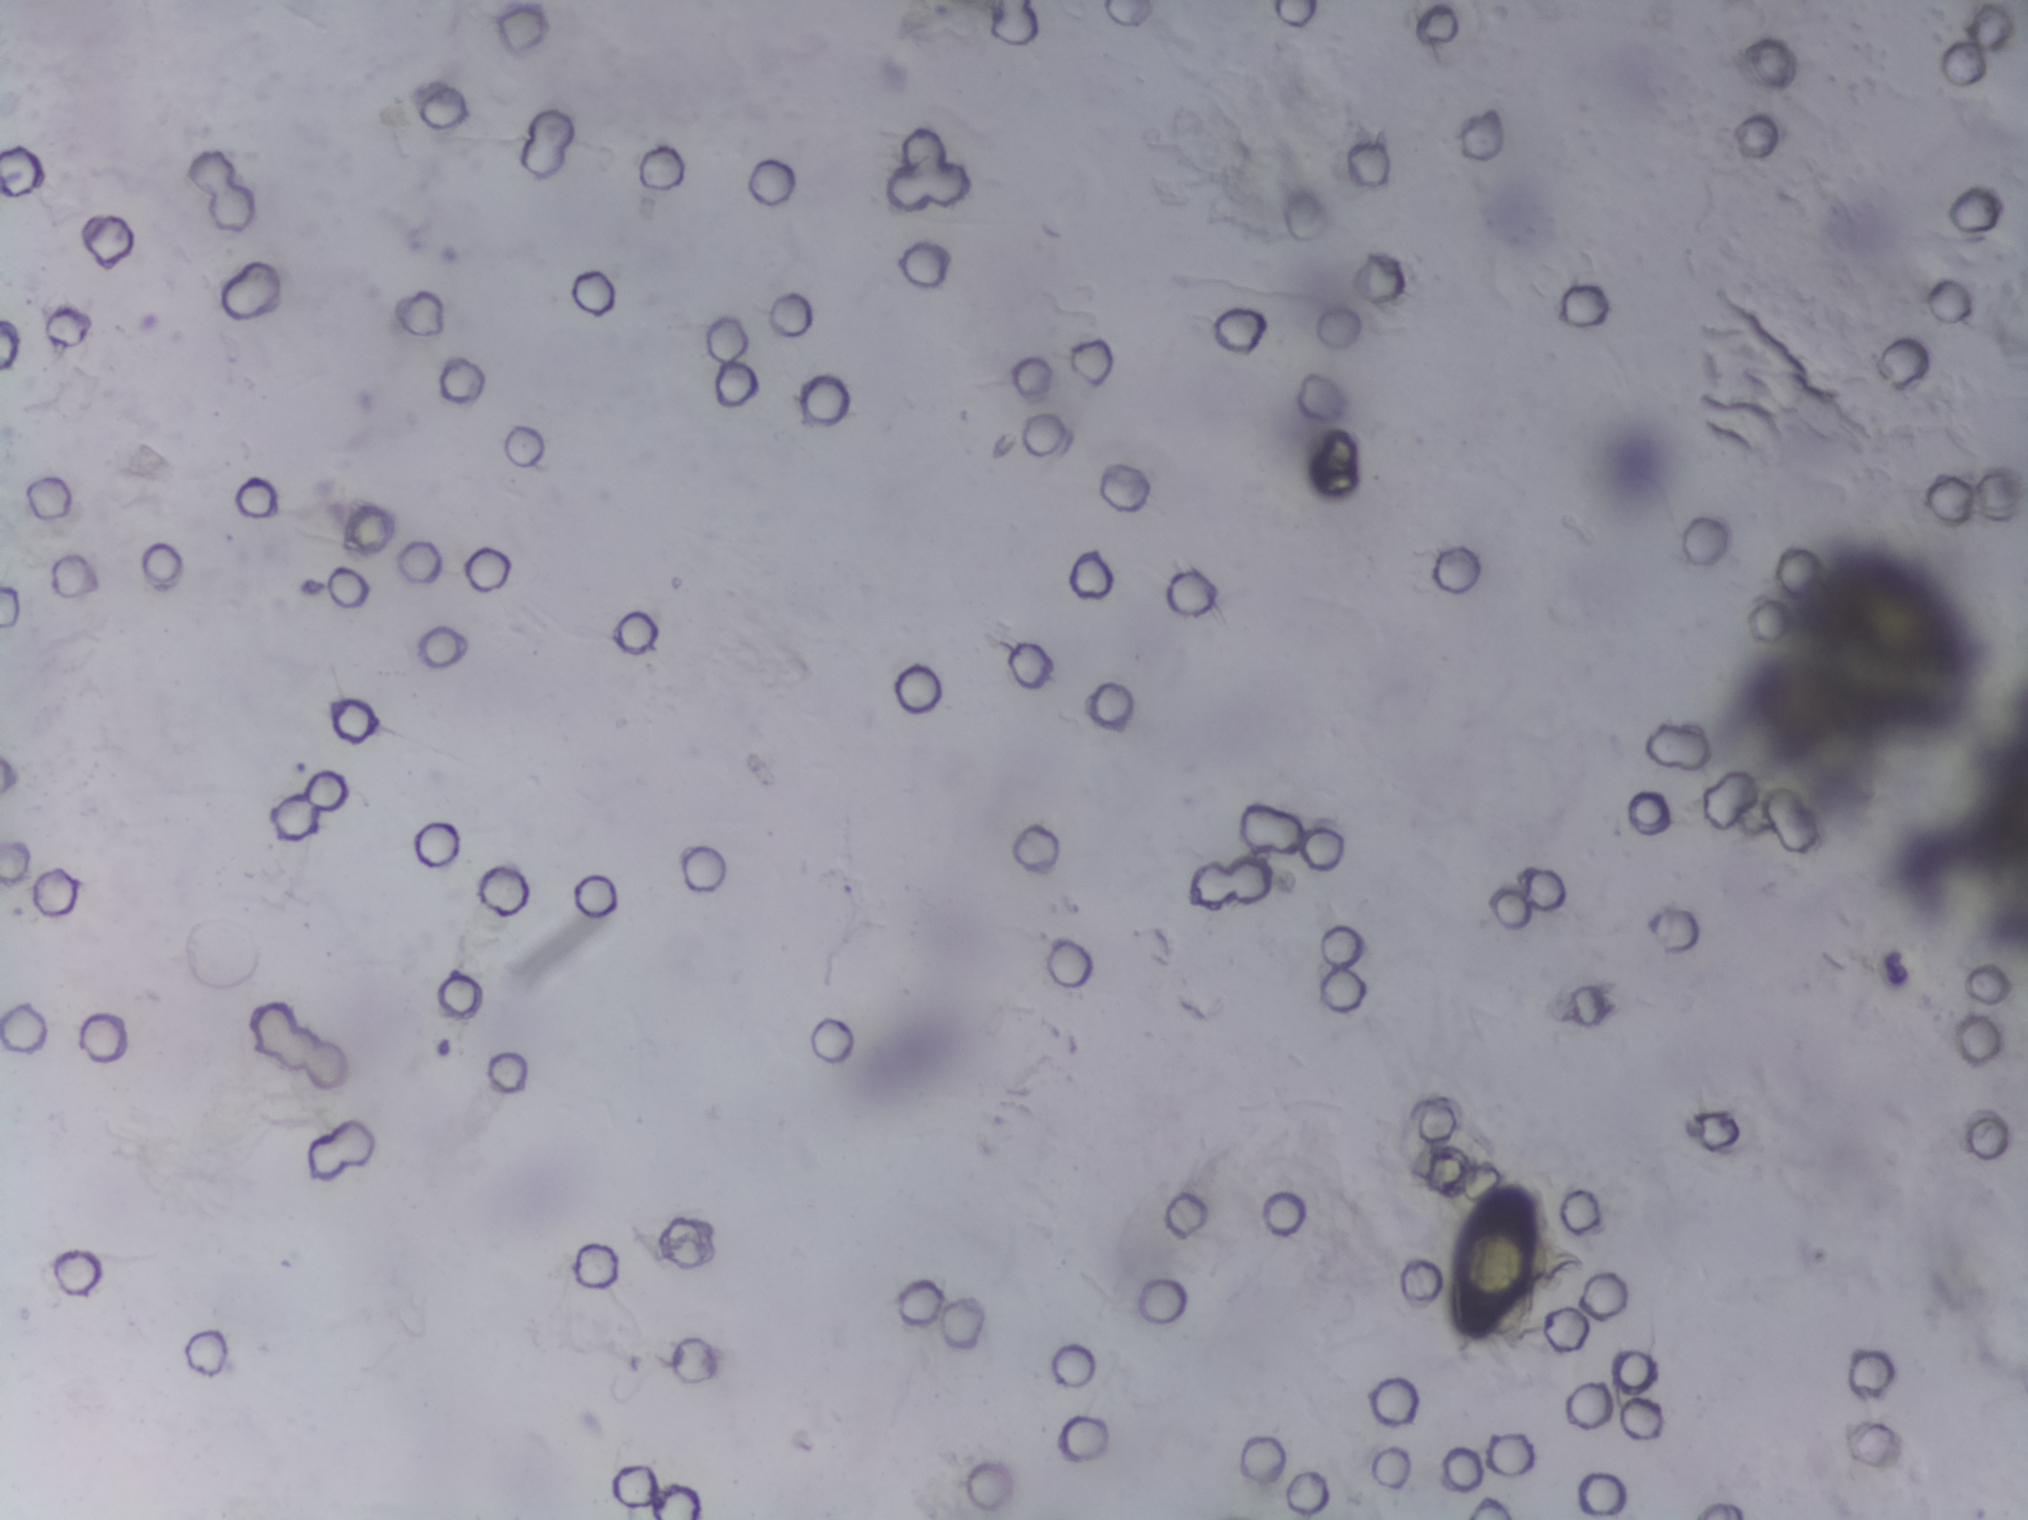
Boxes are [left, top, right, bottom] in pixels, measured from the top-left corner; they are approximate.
The expert annotation outlines Schistosoma eggs at [1457, 1180, 1542, 1339]. Eggs that touch can end up inside the same outlined area.
Microscope photograph (4× objective) of a membrane that a urine sample was filtered through.